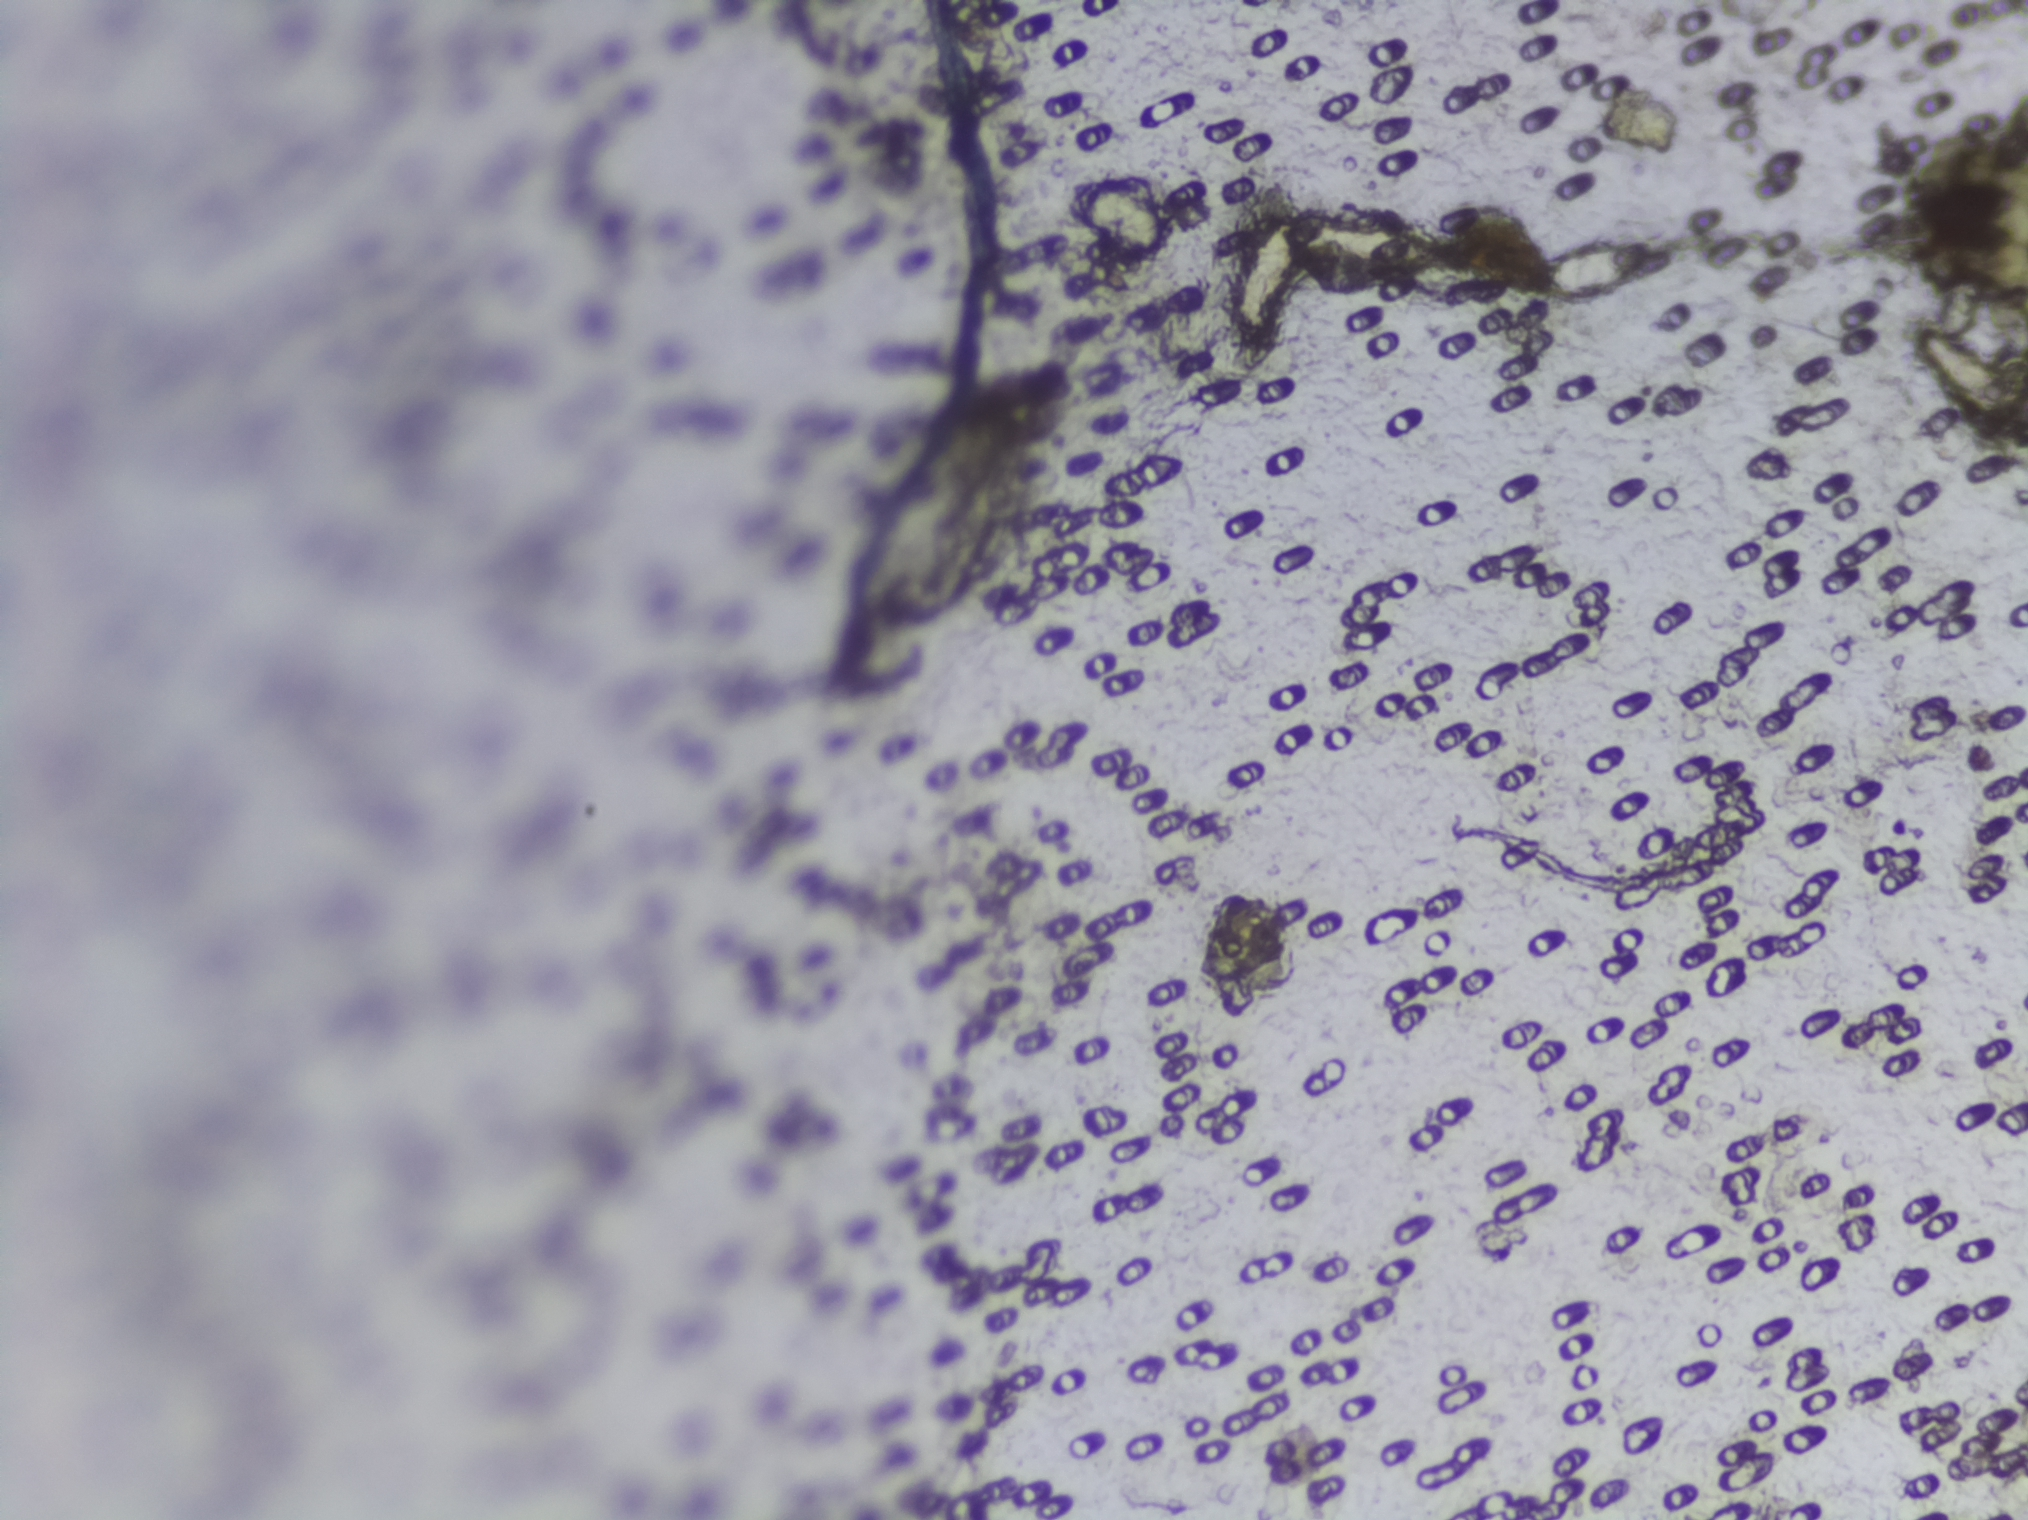
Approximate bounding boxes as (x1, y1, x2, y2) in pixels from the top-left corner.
No area of this image was outlined as a Schistosoma egg.
Urine filtration membrane under a 4× objective, photographed by an automated digital microscope. Field of view: about 1.5 mm wide and 1.1 mm high.